One field of view of a urine filter membrane, 4× objective, 2028 × 1520 pixels. The field of view is about 1.5 mm × 1.1 mm.
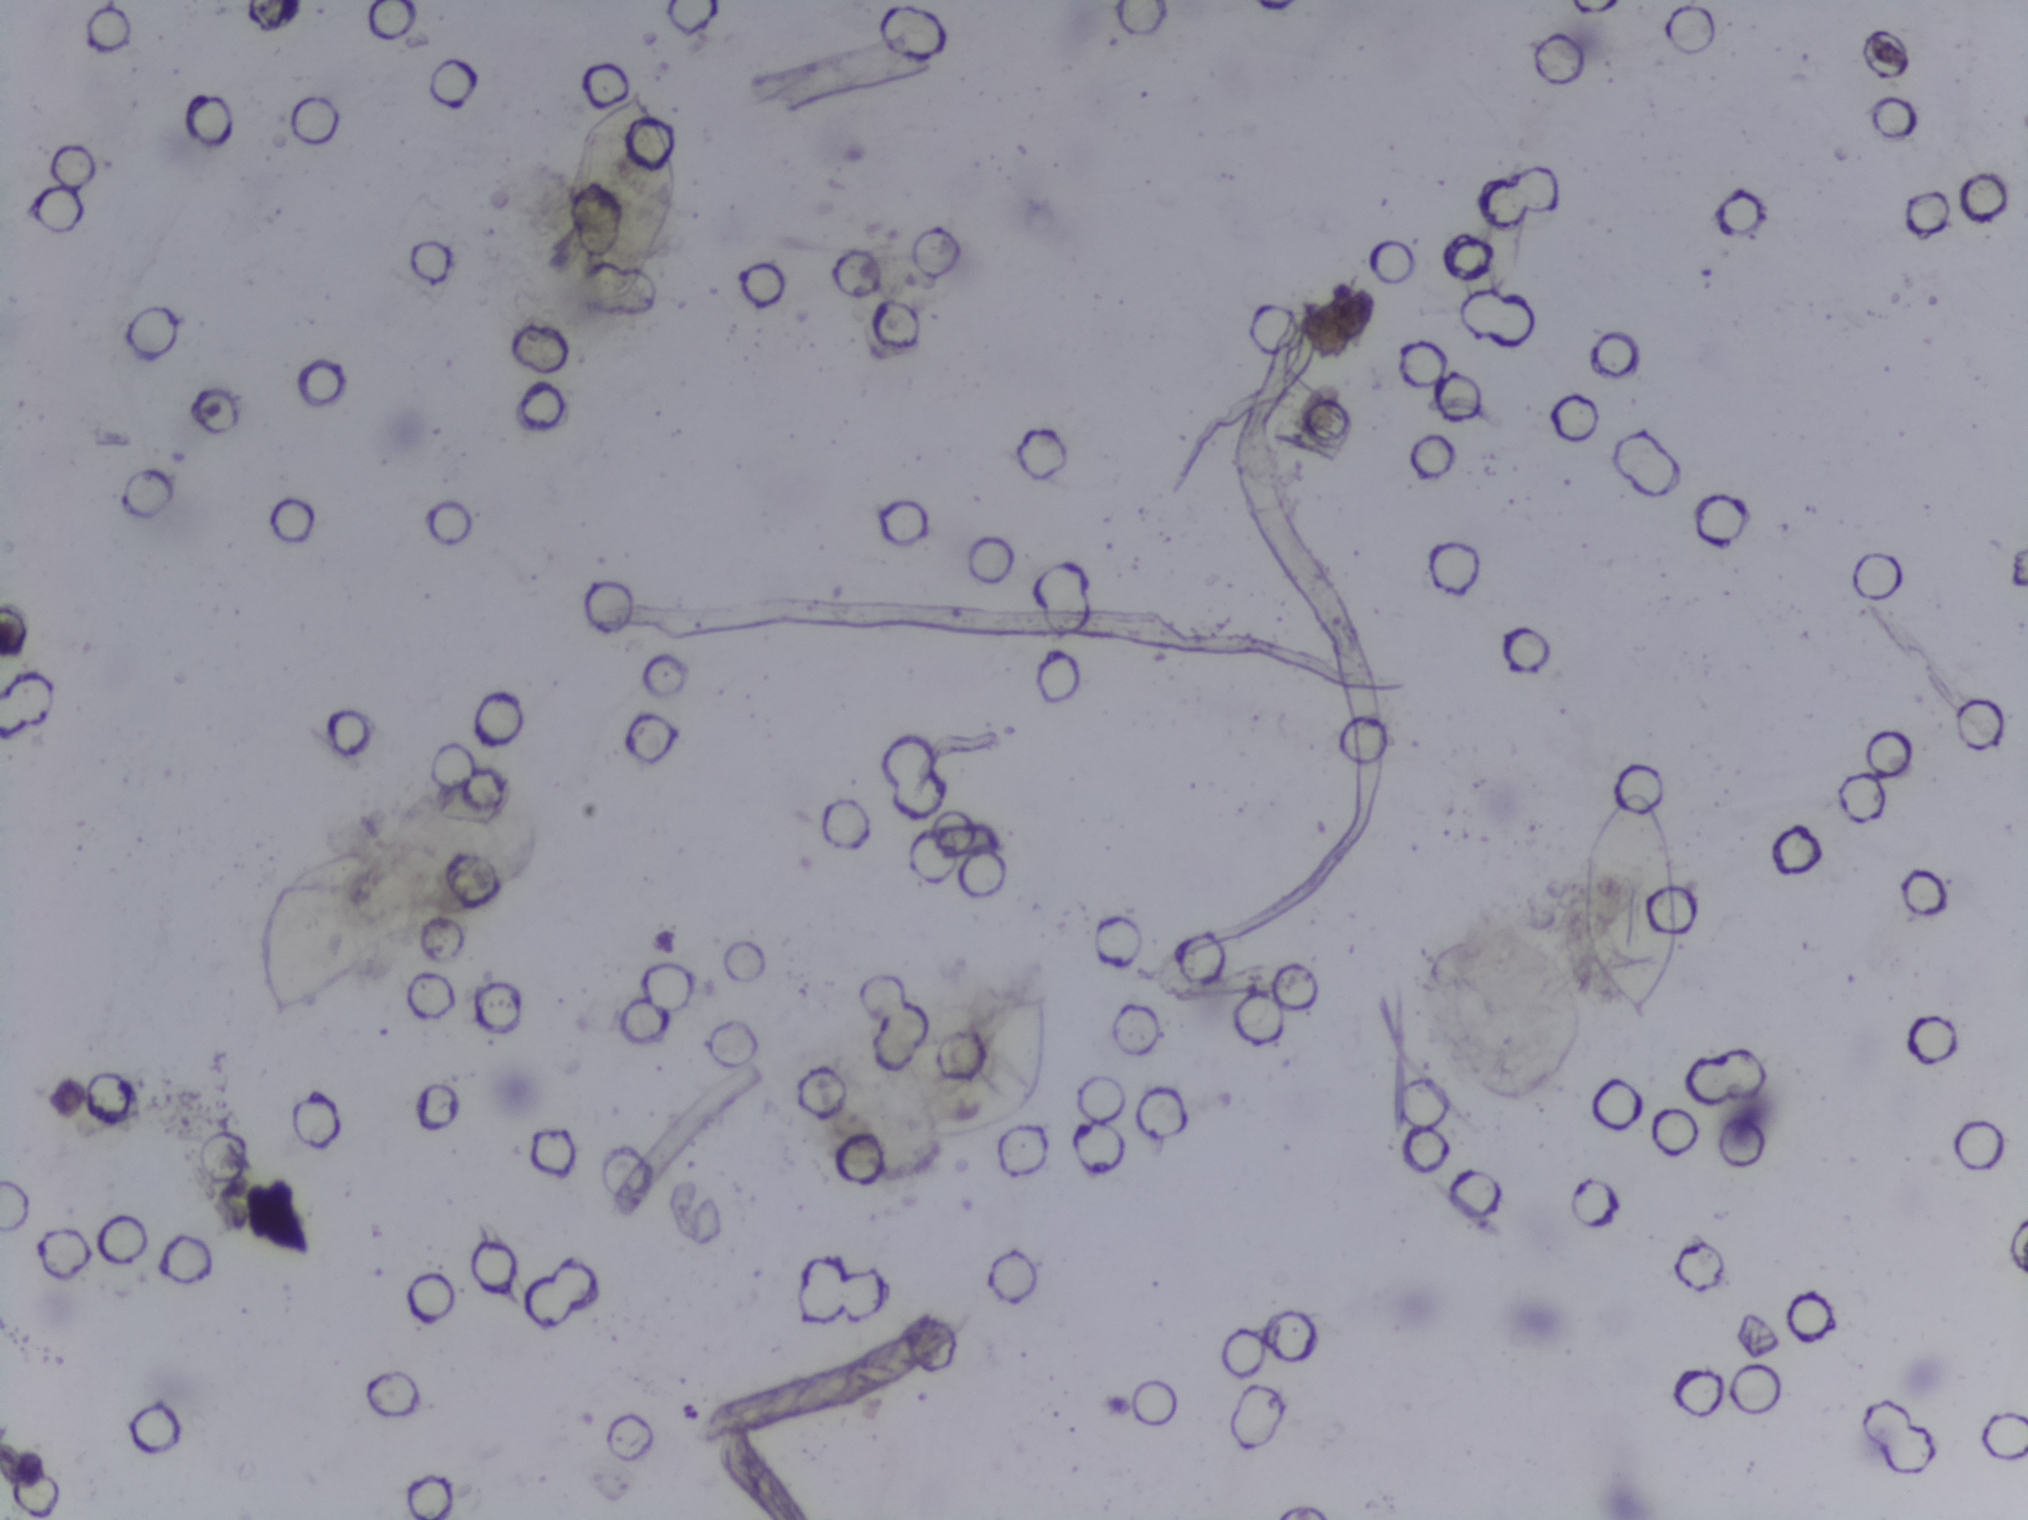
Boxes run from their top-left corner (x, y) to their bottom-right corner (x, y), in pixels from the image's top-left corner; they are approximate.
Areas outlined as Schistosoma eggs: (259, 837) to (401, 1025); (565, 86) to (676, 303); (908, 988) to (1053, 1147); (1571, 789) to (1682, 1024). Eggs that touch can end up inside the same outlined area.